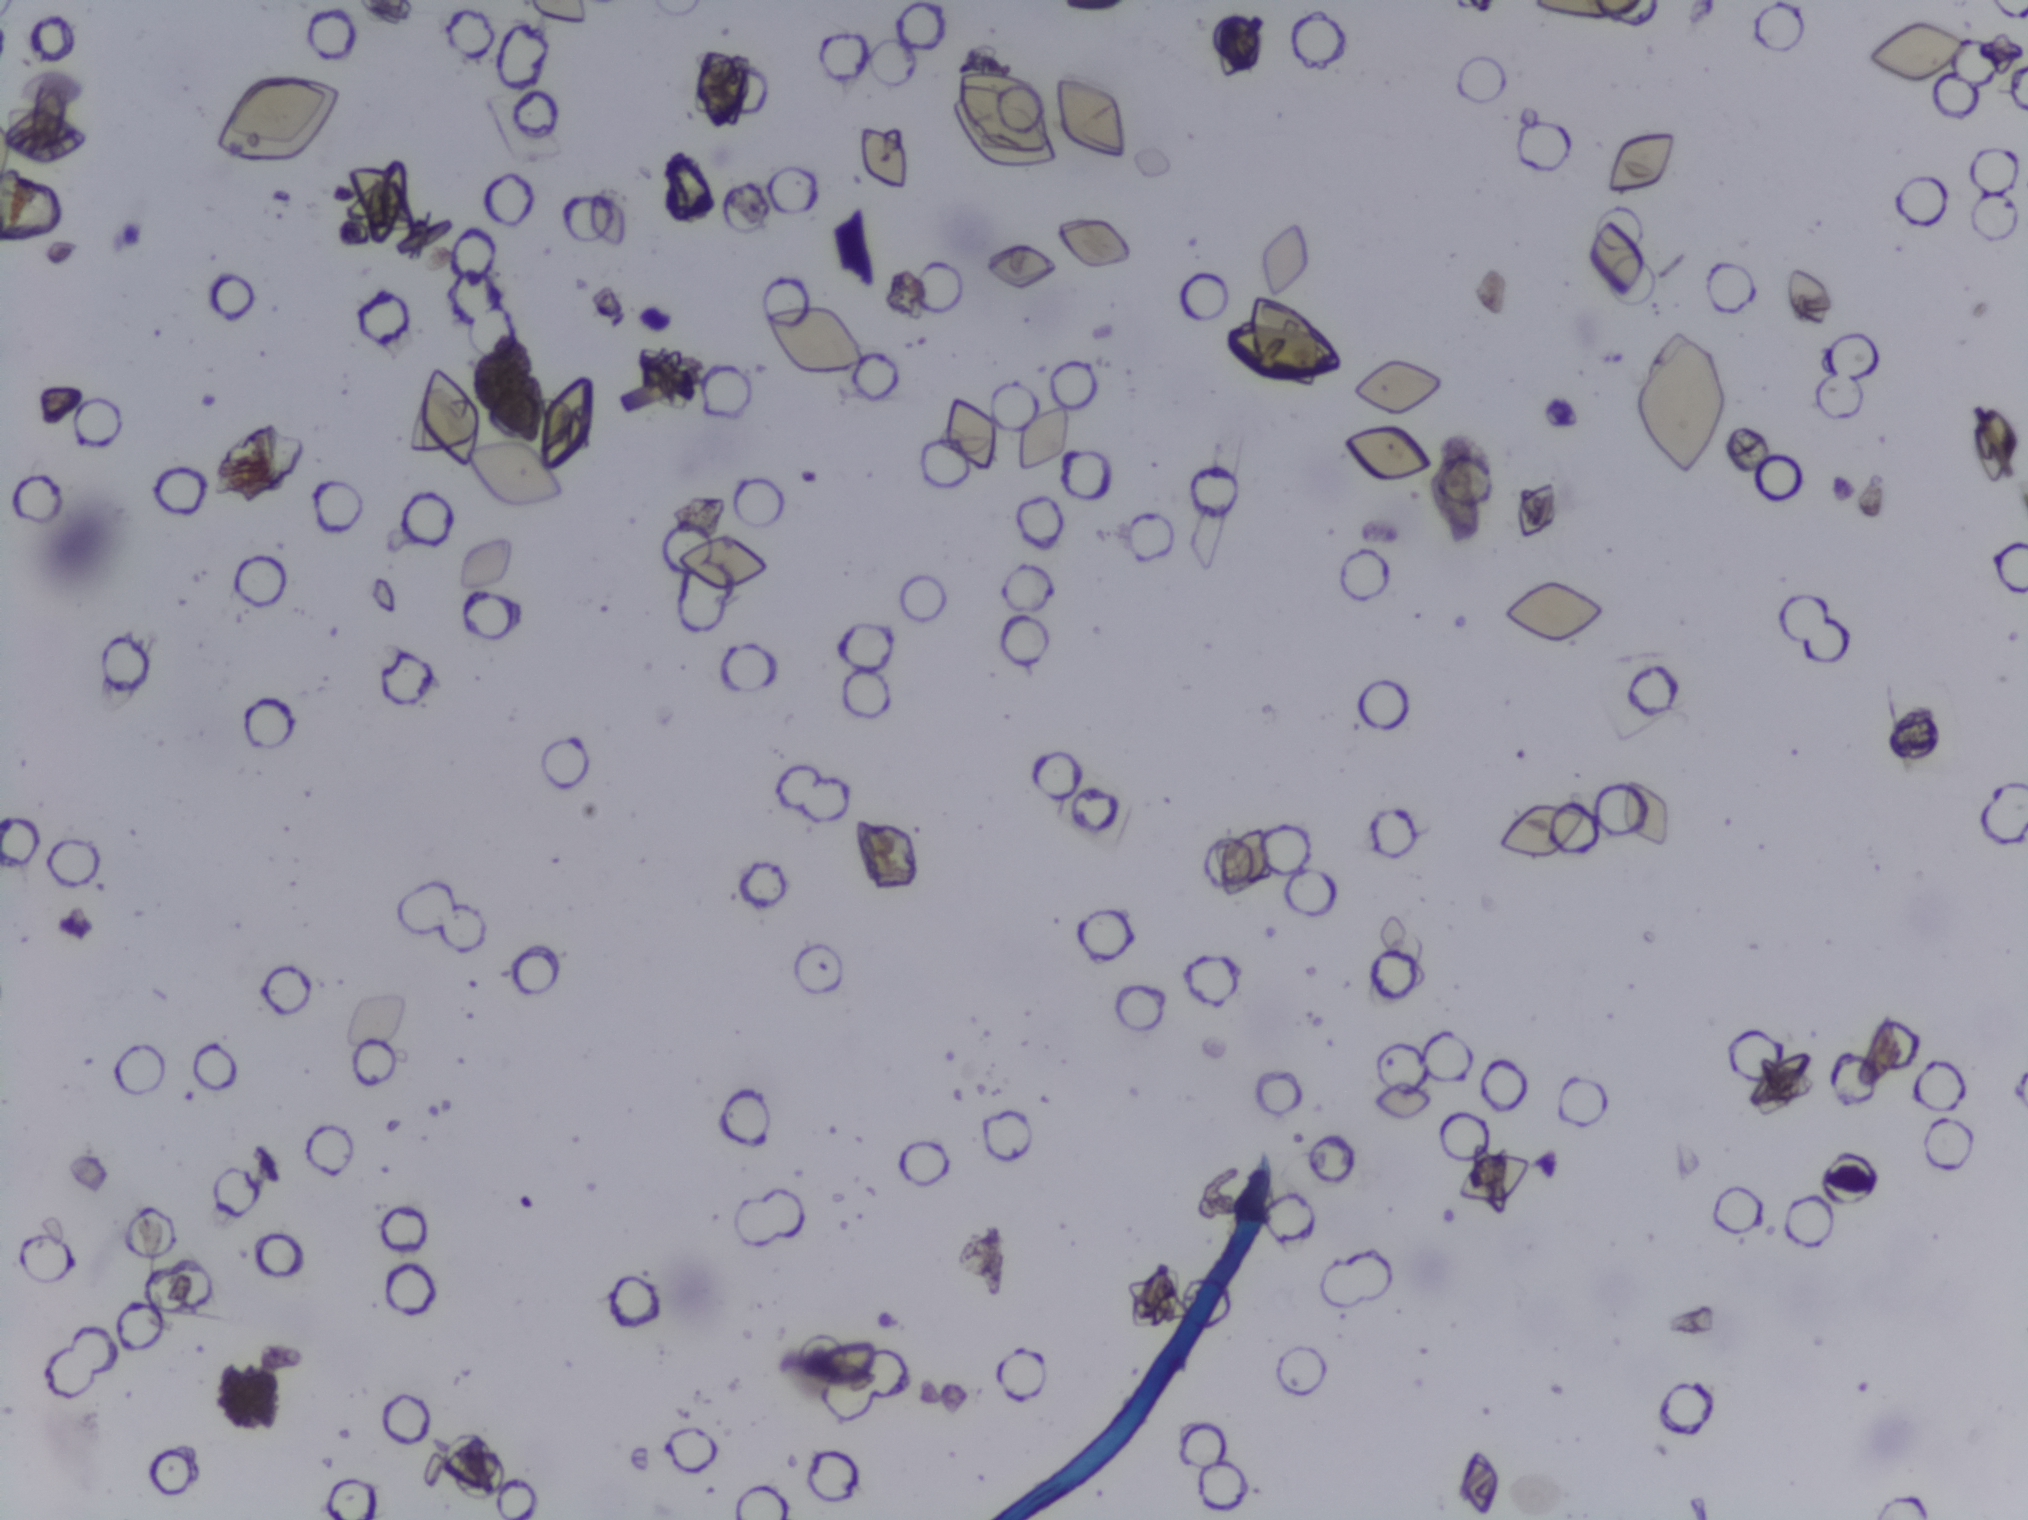
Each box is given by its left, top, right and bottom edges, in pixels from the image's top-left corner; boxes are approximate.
Schistosoma eggs: none outlined.
Urine filtration membrane under a 4× objective, photographed by an automated digital microscope. The image covers about 1.5 × 1.1 mm of the membrane.